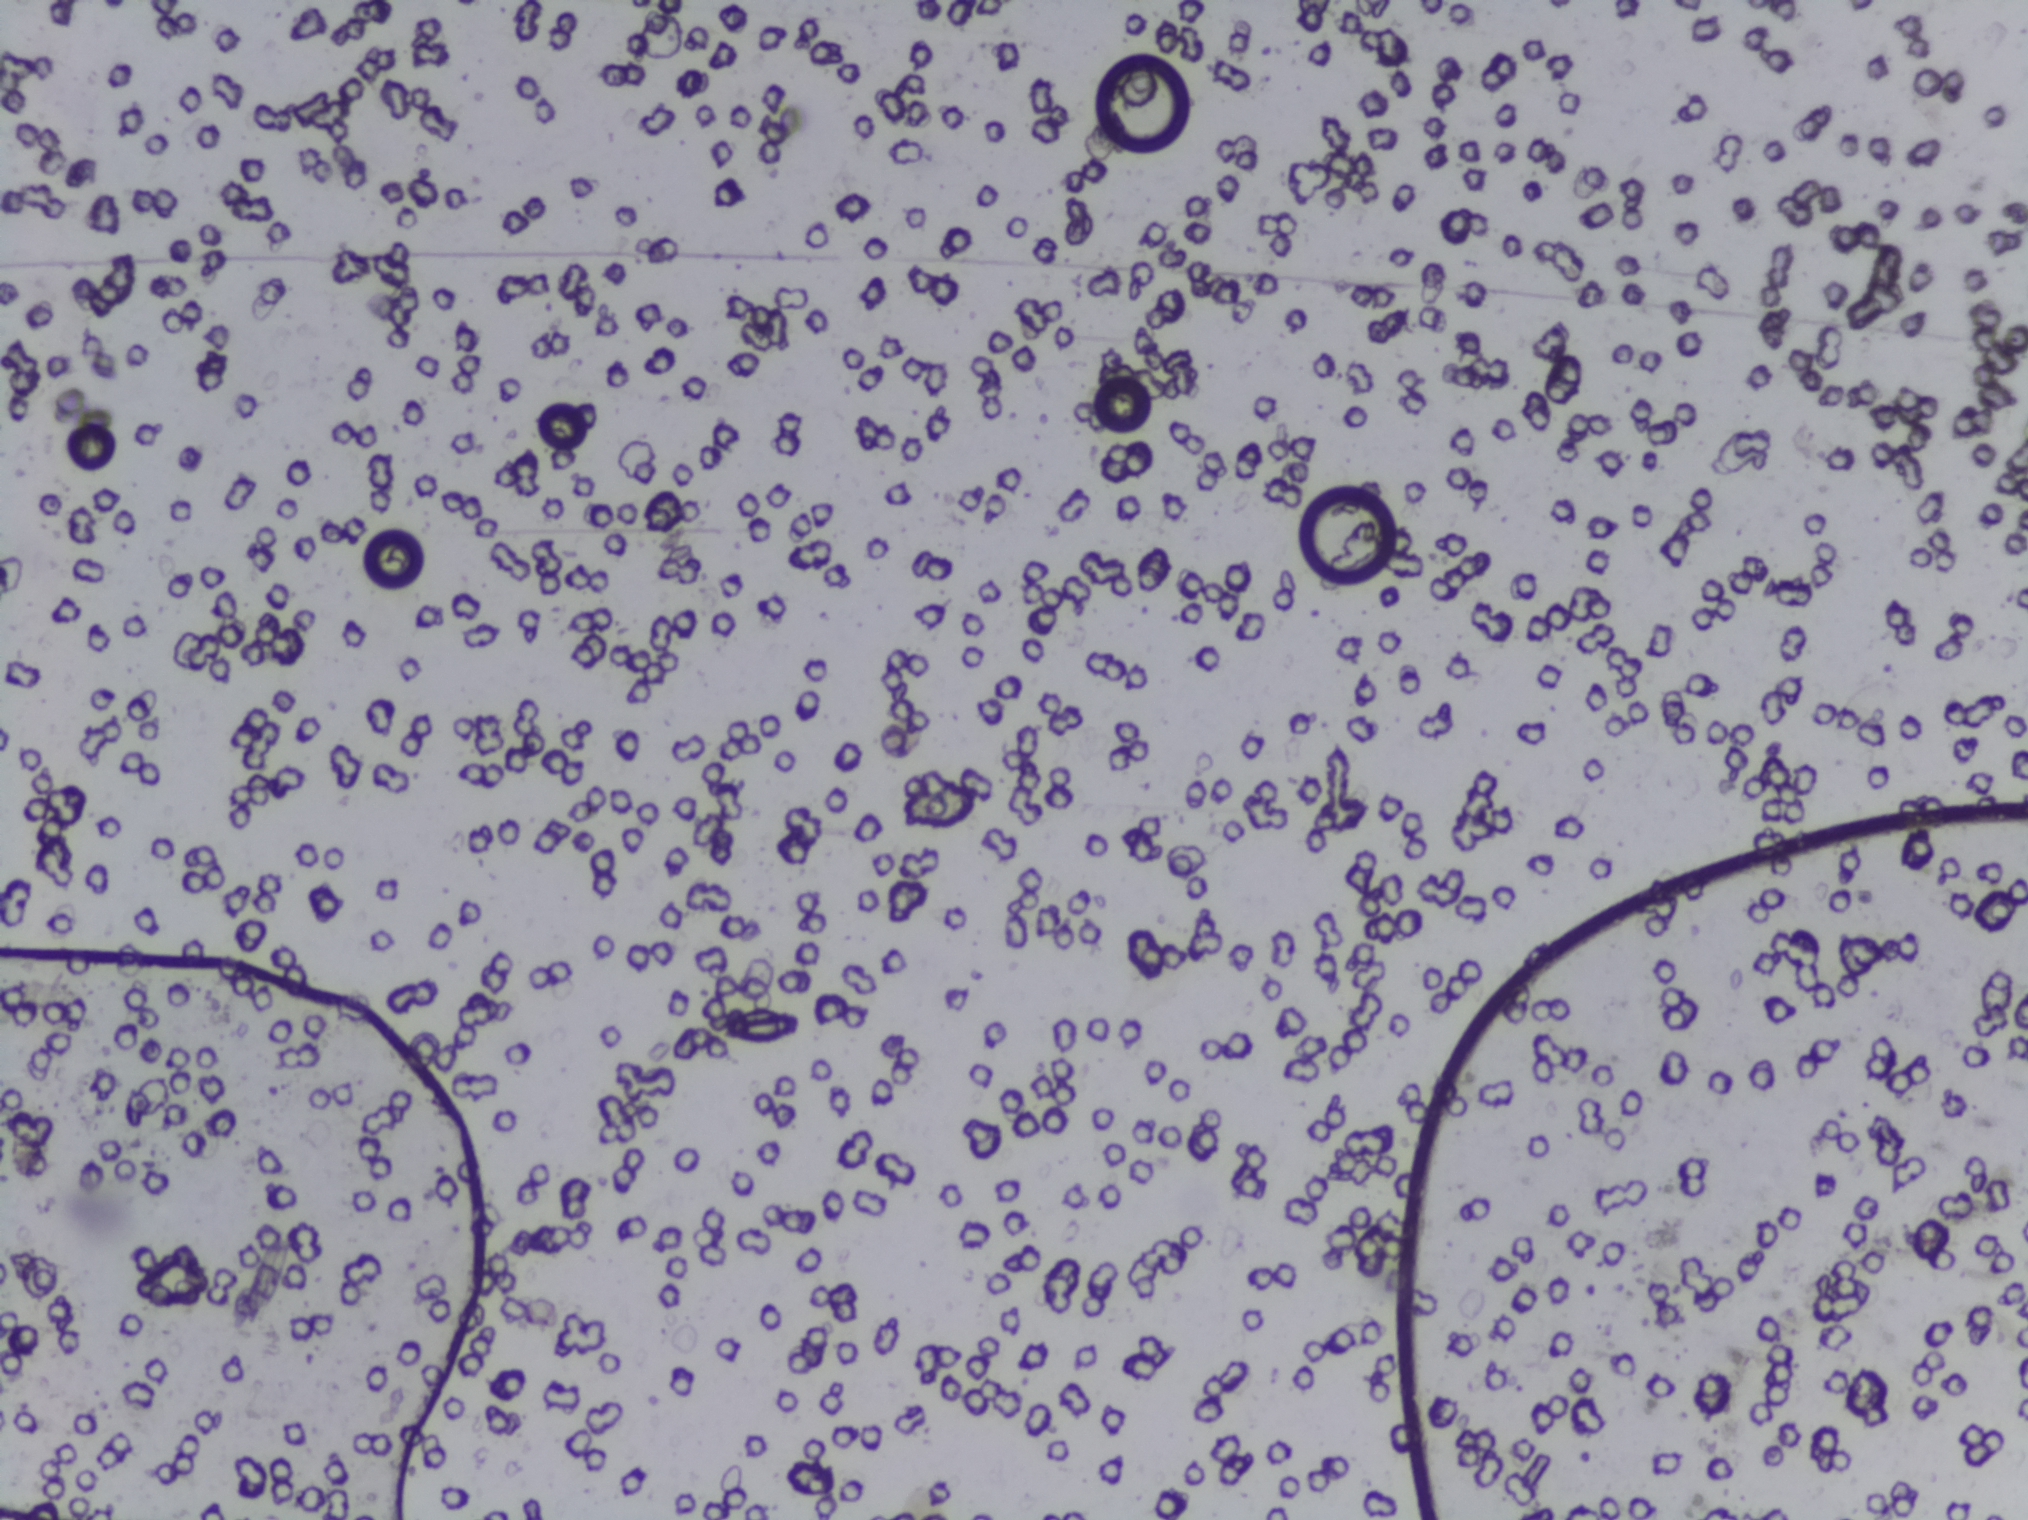
Photomicrograph of a urine filtration membrane, 4× objective.
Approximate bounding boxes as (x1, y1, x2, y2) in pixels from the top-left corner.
No Schistosoma egg is outlined in this image's expert annotation.